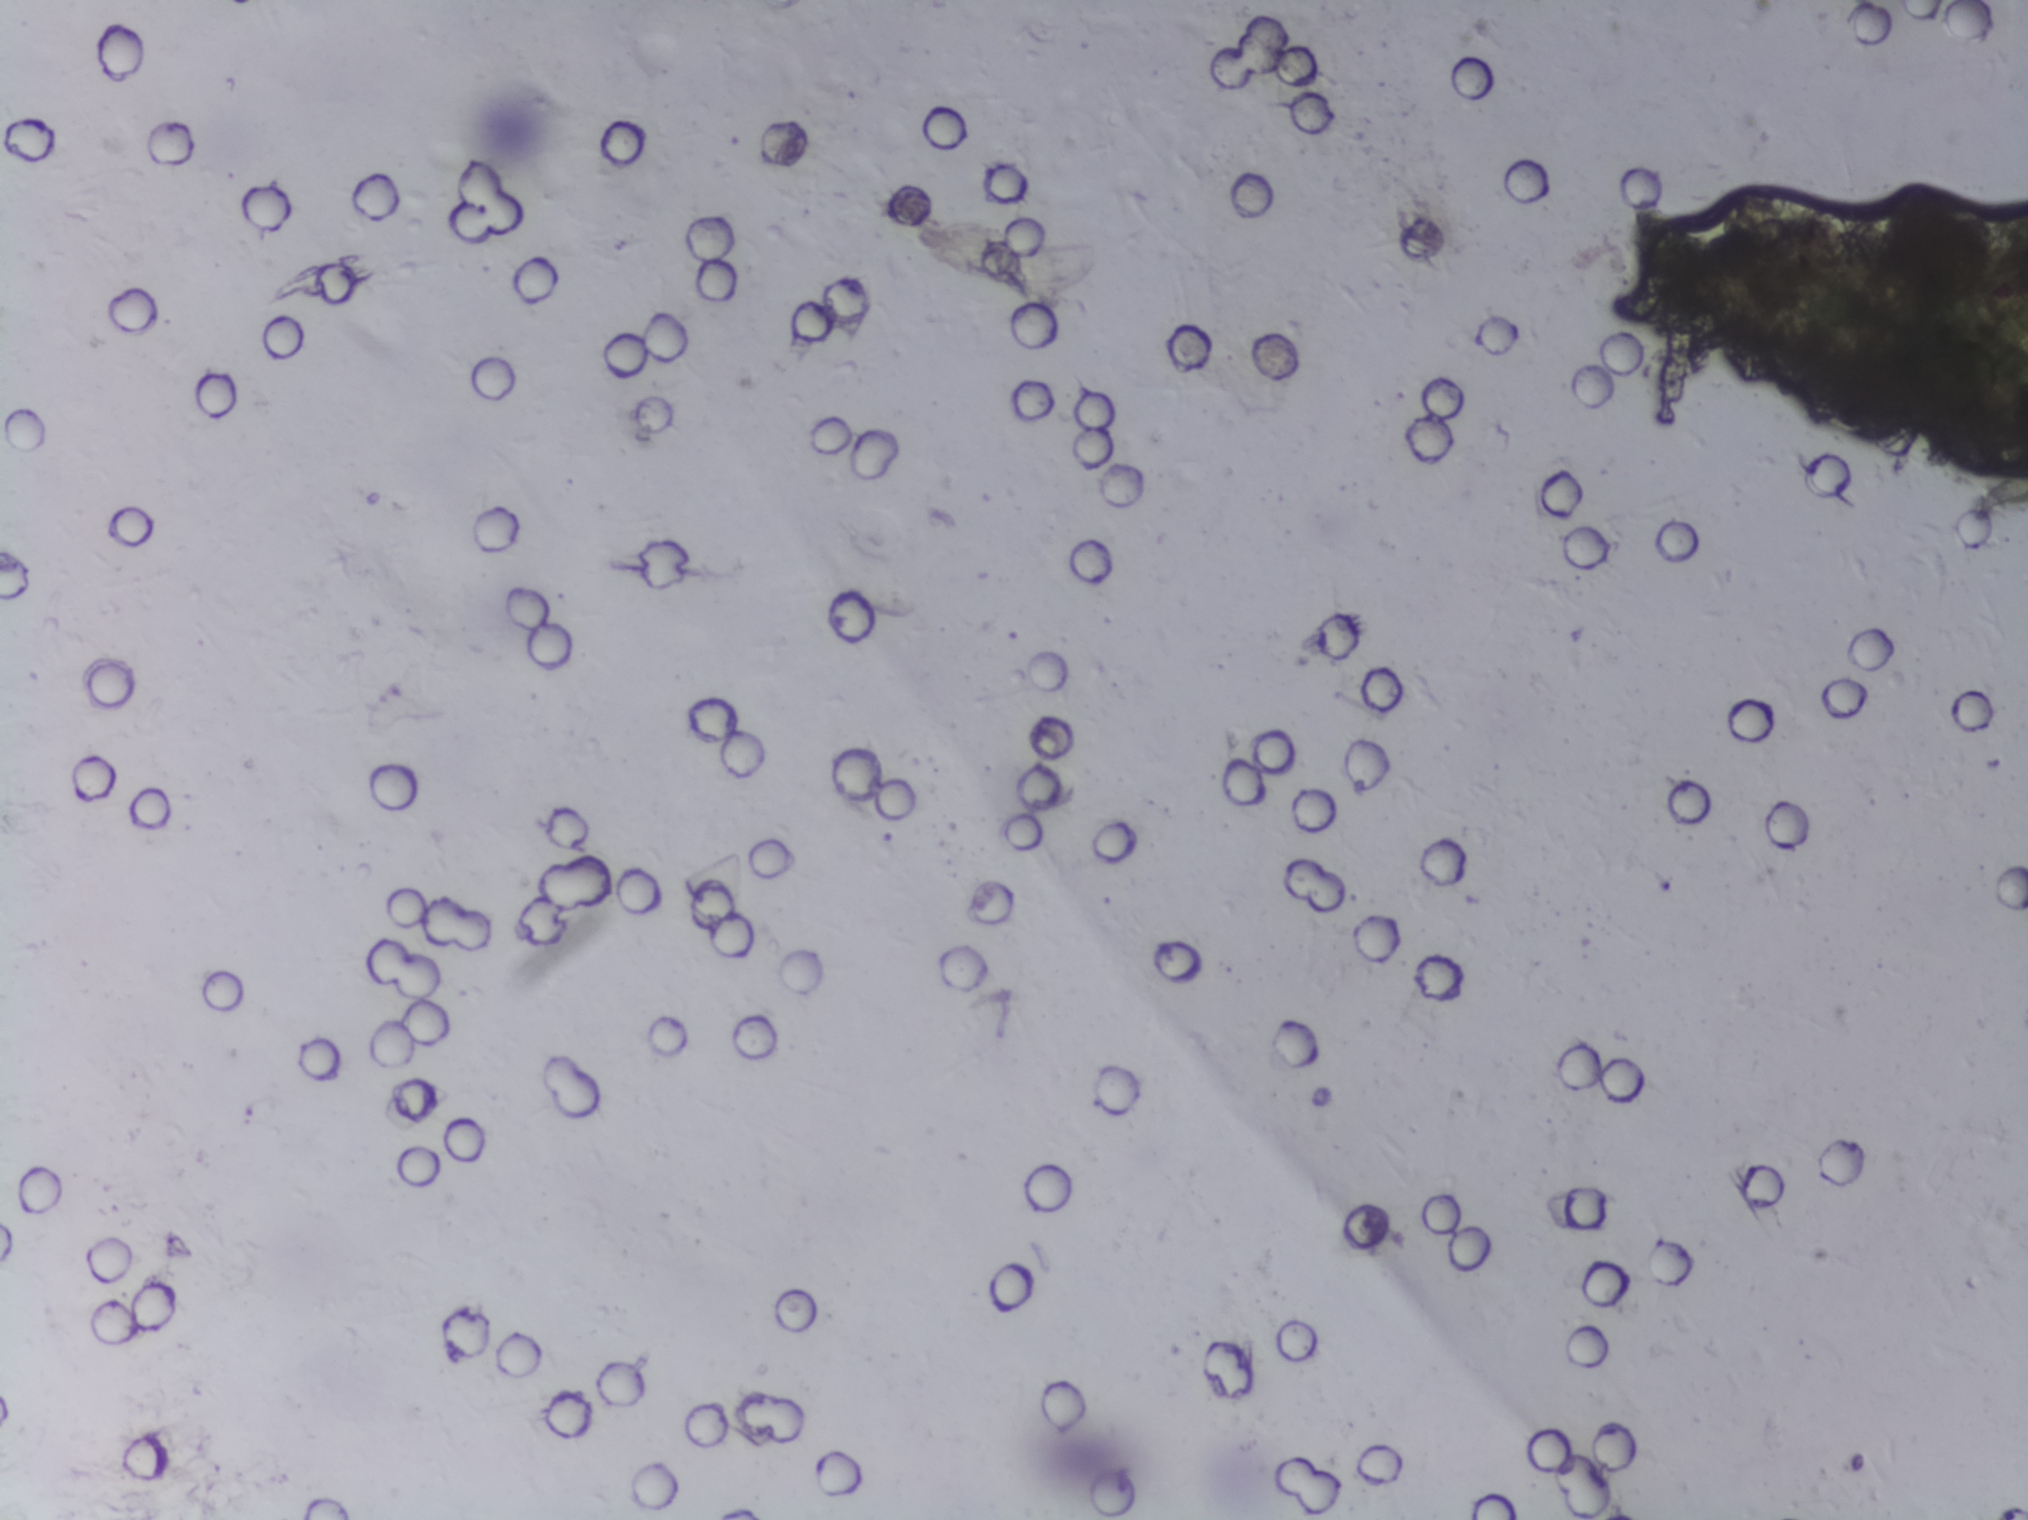
Photomicrograph of a urine filtration membrane, 4× objective.
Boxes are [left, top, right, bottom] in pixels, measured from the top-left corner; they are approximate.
No area of this image was outlined as a Schistosoma egg.